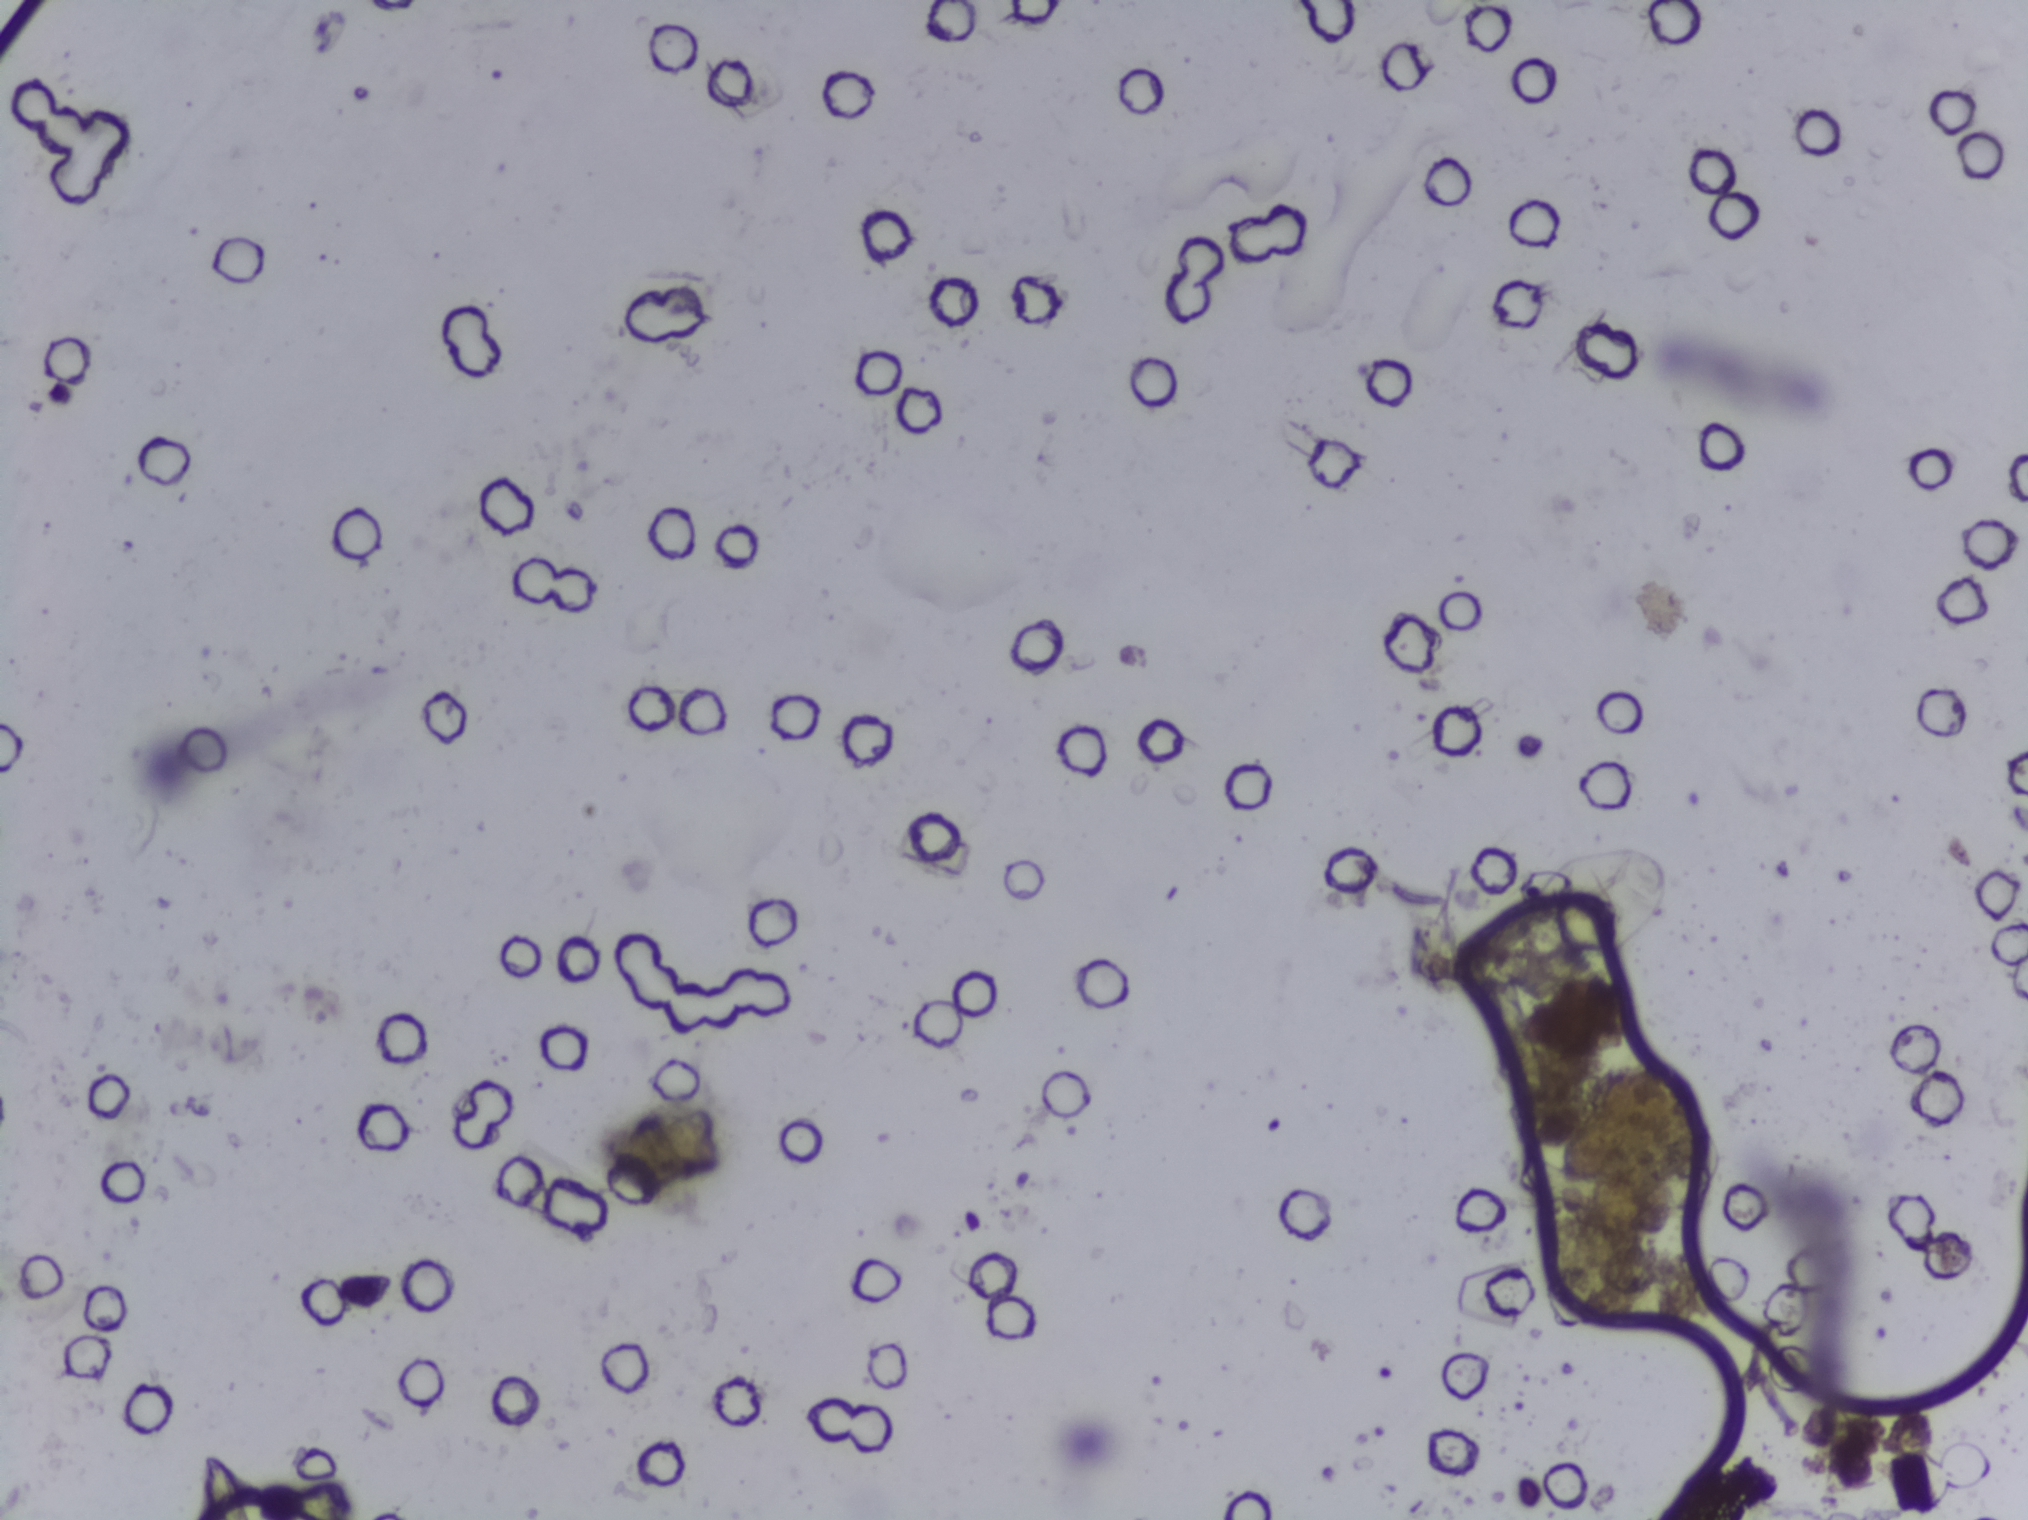
Photograph from an automated digital microscope: urine filter membrane, 4× objective.
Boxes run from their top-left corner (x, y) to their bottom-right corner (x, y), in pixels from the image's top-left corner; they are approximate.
Findings: one area outlined as Schistosoma eggs. Location: (1480, 847) to (1676, 990). Eggs that touch can end up inside the same outlined area. A marked egg may occasionally be S. mansoni rather than S. haematobium.